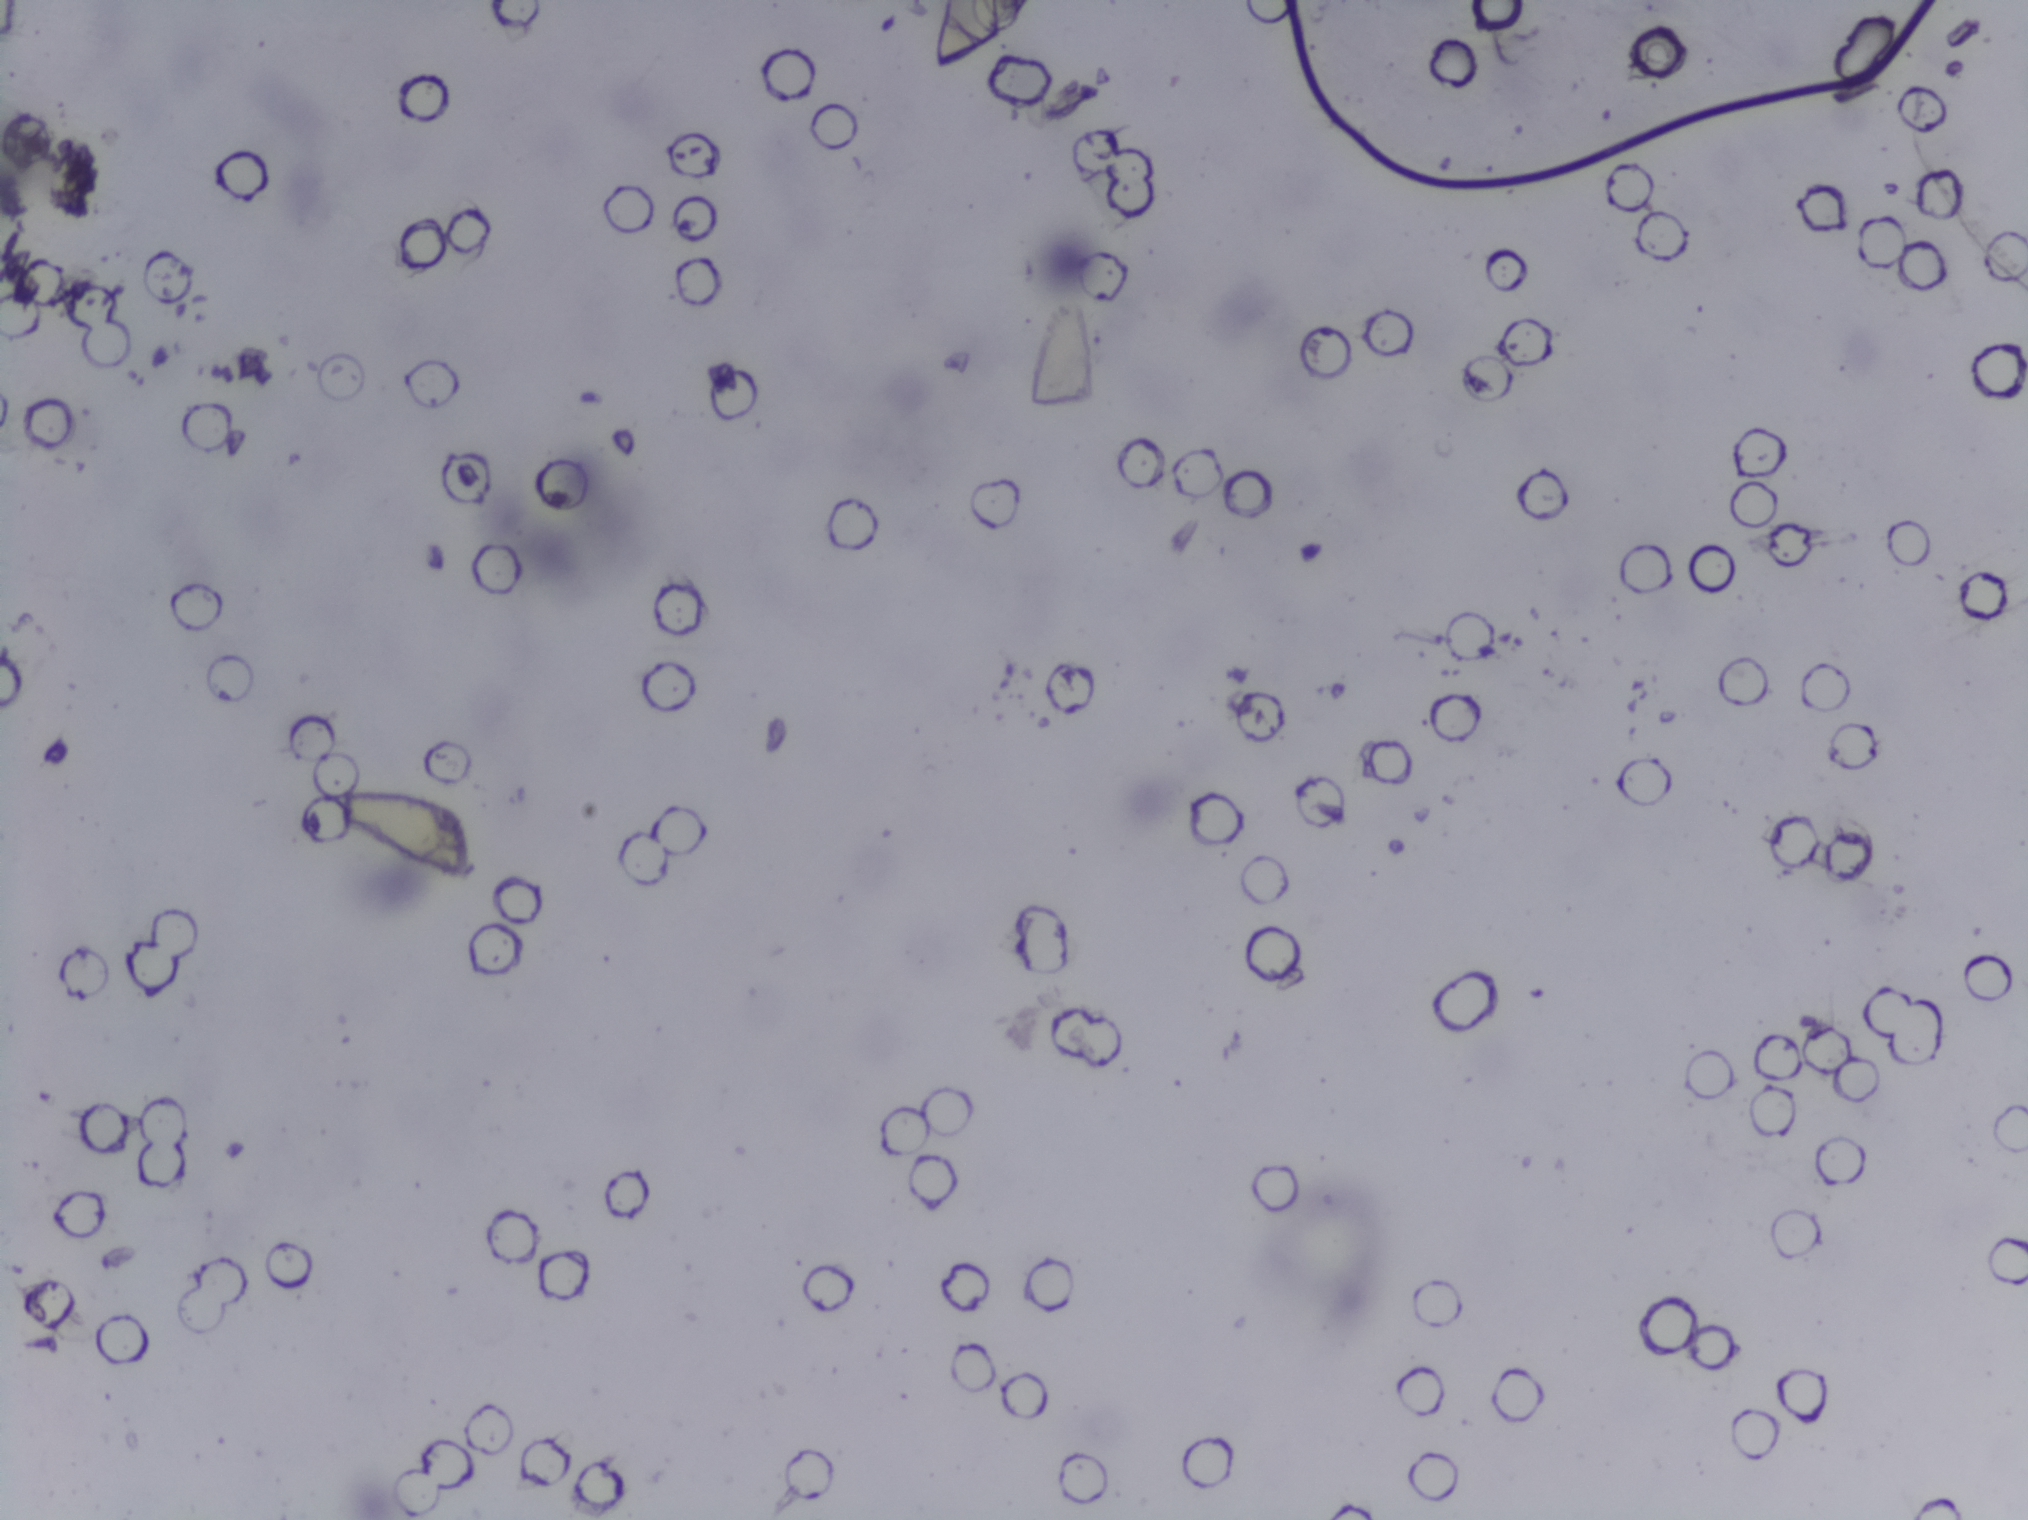
Urine filtration membrane under a 4× objective, photographed by an automated digital microscope. The image covers about 1.5 × 1.1 mm of the membrane.
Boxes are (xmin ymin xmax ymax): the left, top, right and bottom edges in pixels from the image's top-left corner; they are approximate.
No Schistosoma egg is outlined in this image's expert annotation.